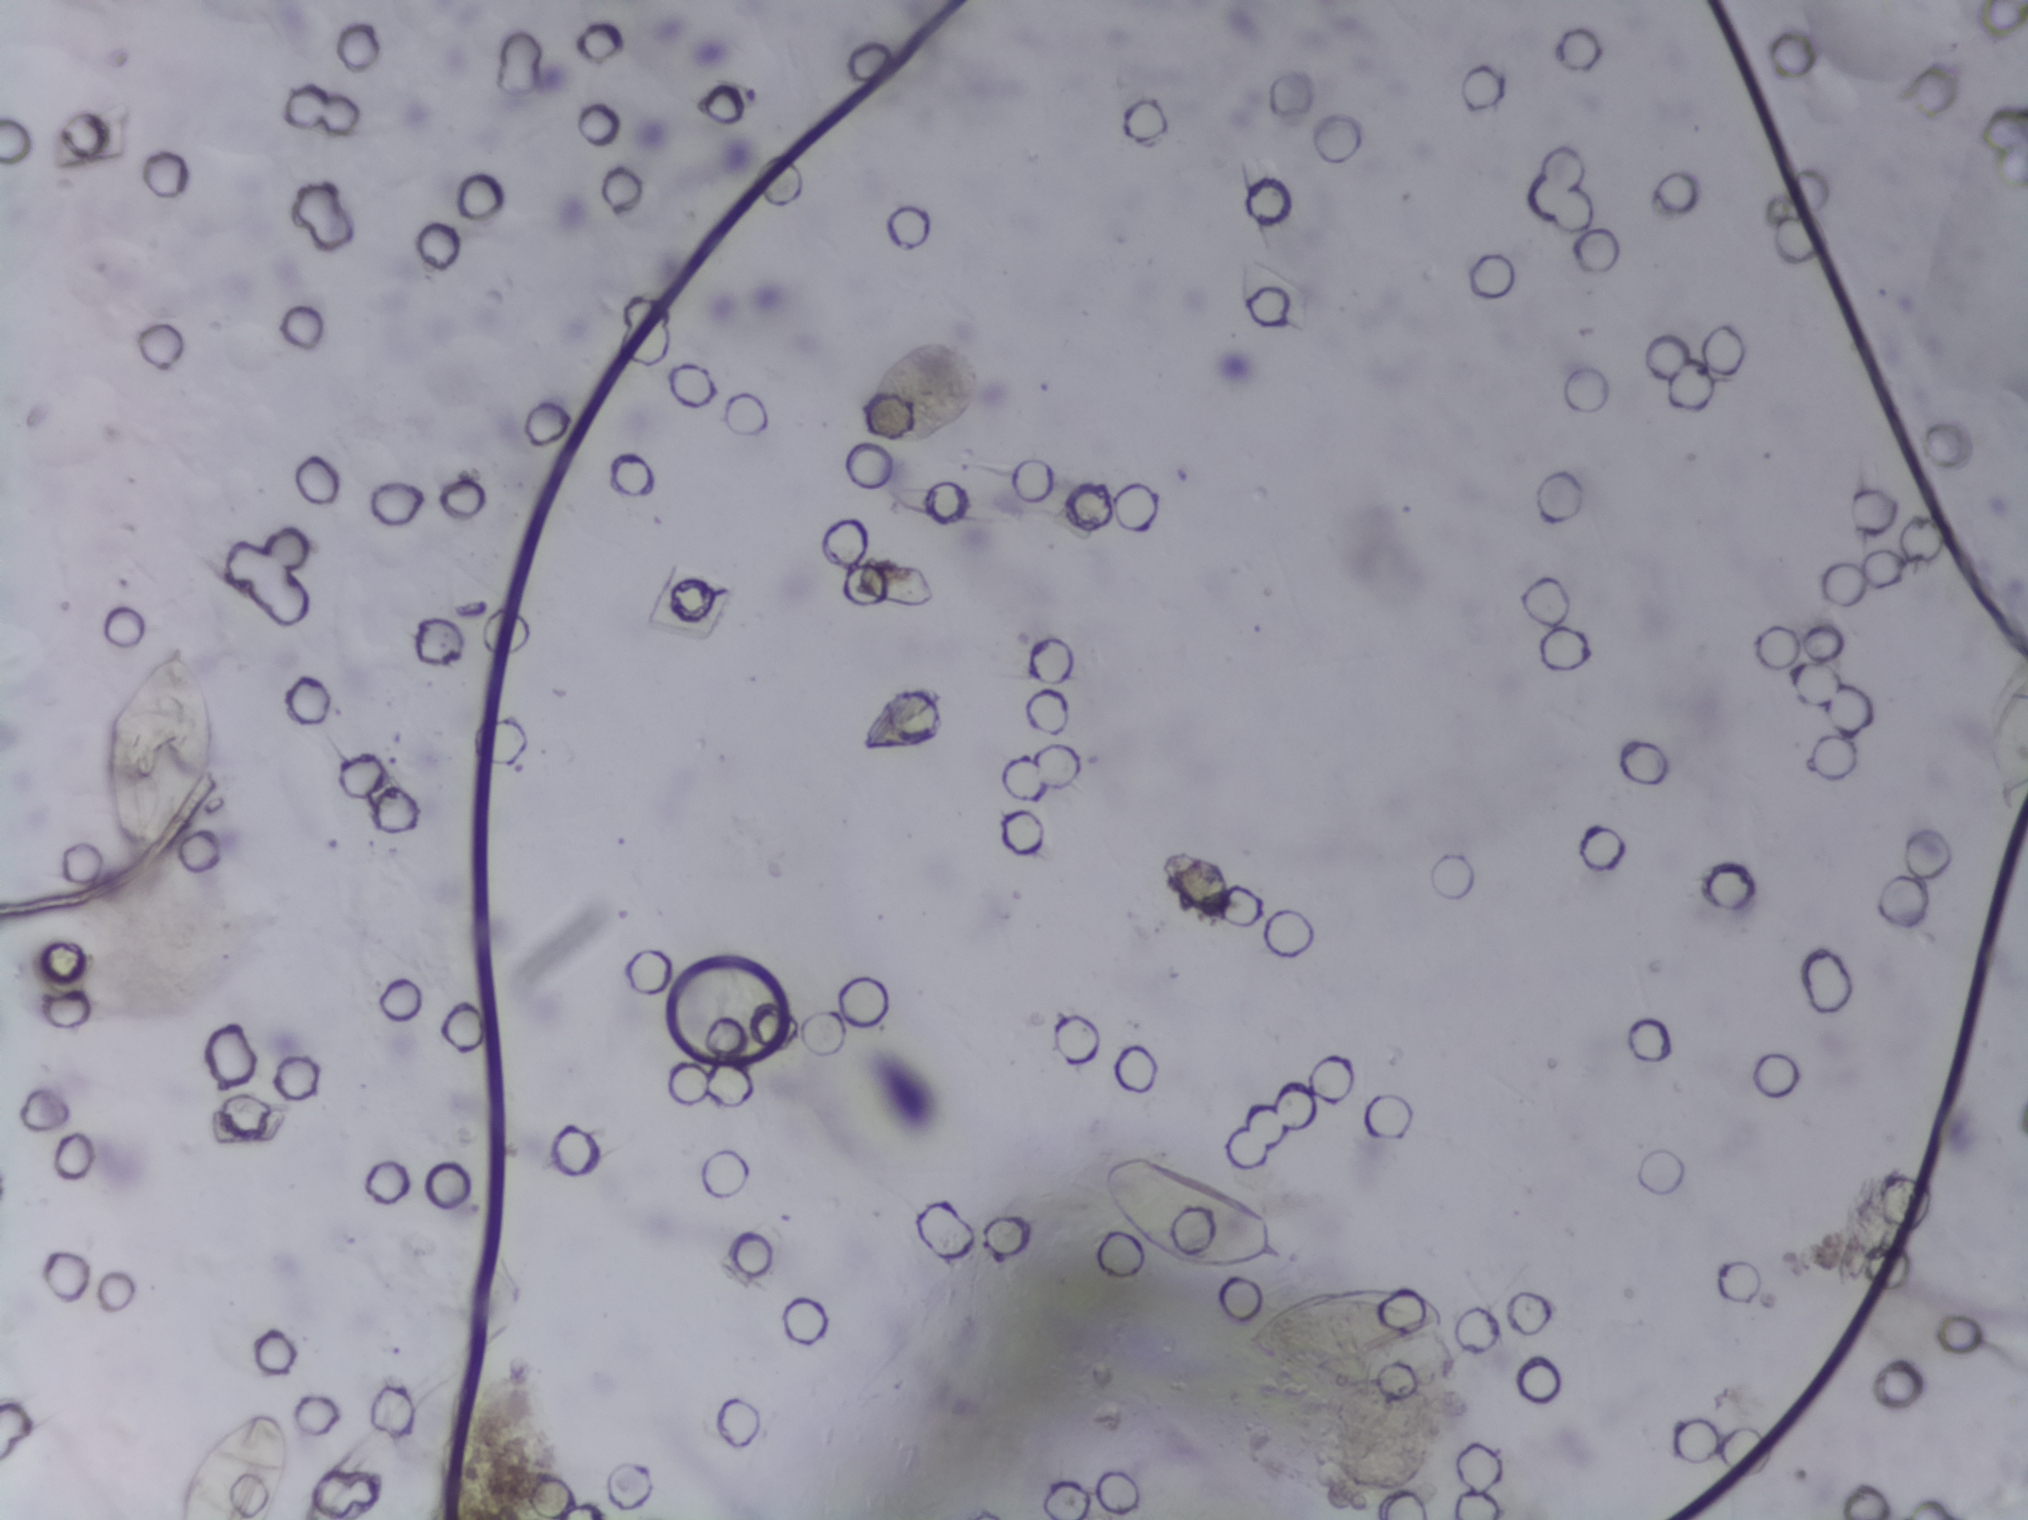
Photomicrograph of a urine filtration membrane, 4× objective. The field of view is about 1.5 mm × 1.1 mm.
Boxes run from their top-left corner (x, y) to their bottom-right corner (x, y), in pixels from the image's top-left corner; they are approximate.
Five areas of this image are outlined as Schistosoma eggs, from left to right: (107, 642) to (220, 856); (177, 1411) to (296, 1519) (reaching the bottom edge of the frame); (1101, 1154) to (1287, 1274); (1245, 1283) to (1478, 1391); (1986, 664) to (2027, 813) (reaching the right edge of the frame). An outlined area can hold more than one egg.